Urine filtration membrane under a 4× objective, photographed by an automated digital microscope. The image covers about 1.5 × 1.1 mm of the membrane.
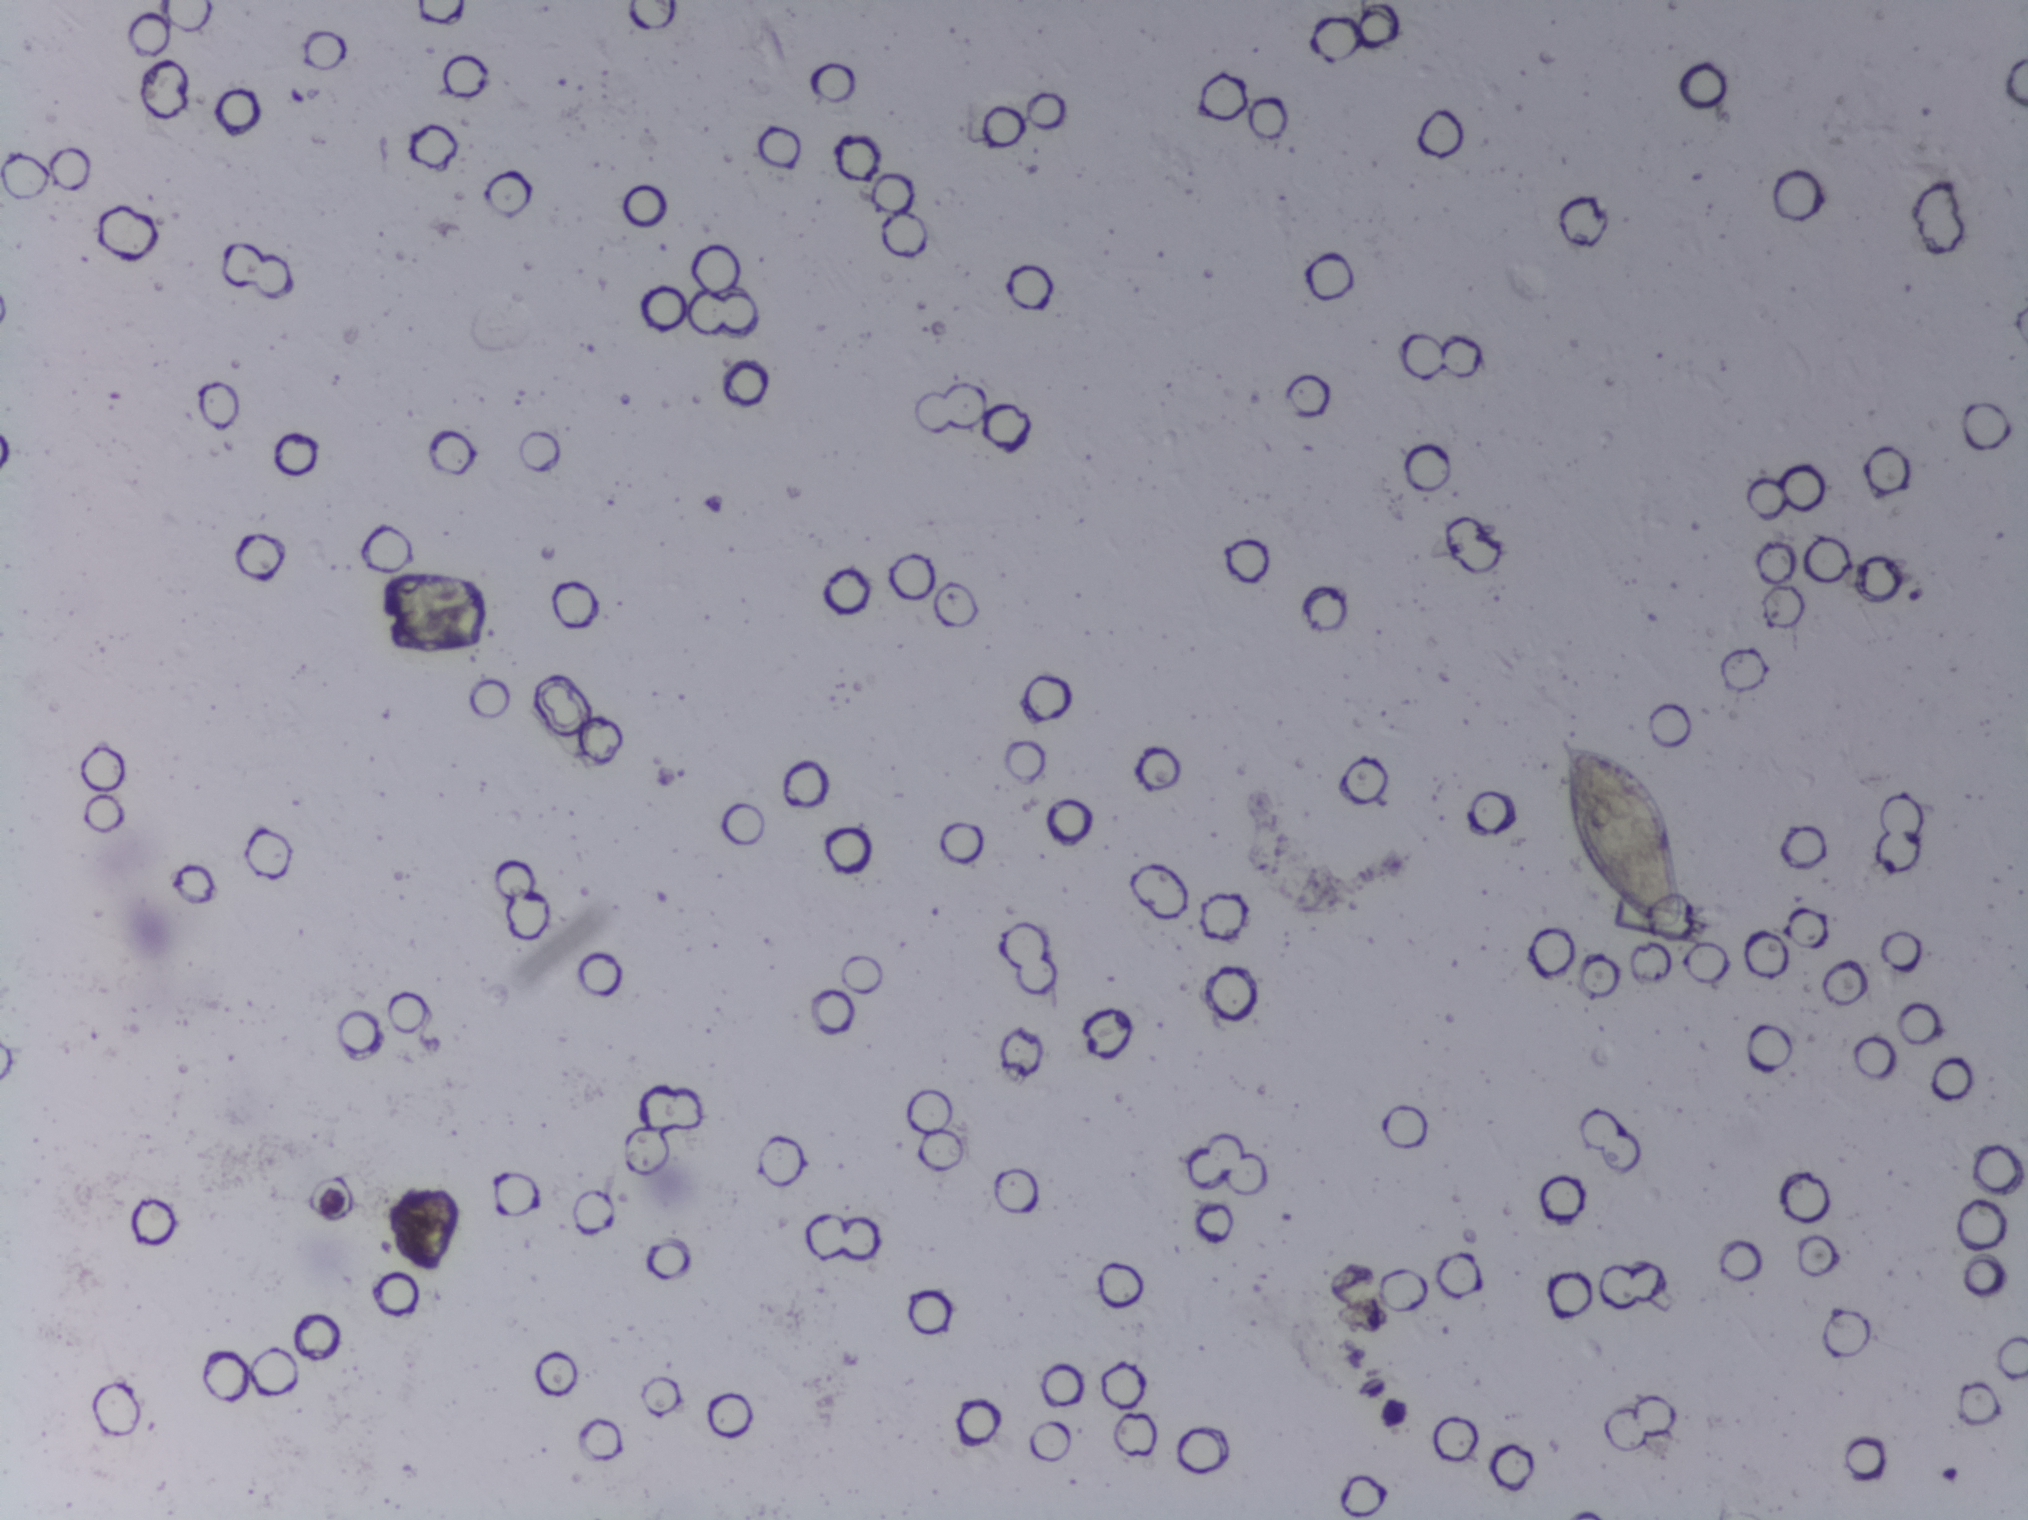
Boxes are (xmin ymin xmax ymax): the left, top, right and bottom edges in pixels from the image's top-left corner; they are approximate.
Areas outlined as Schistosoma eggs: (xmin=1553 ymin=732 xmax=1688 ymax=937). The marked pixels themselves, not the box around them, cover about 0.6% of the image. A single outlined area may contain several eggs.